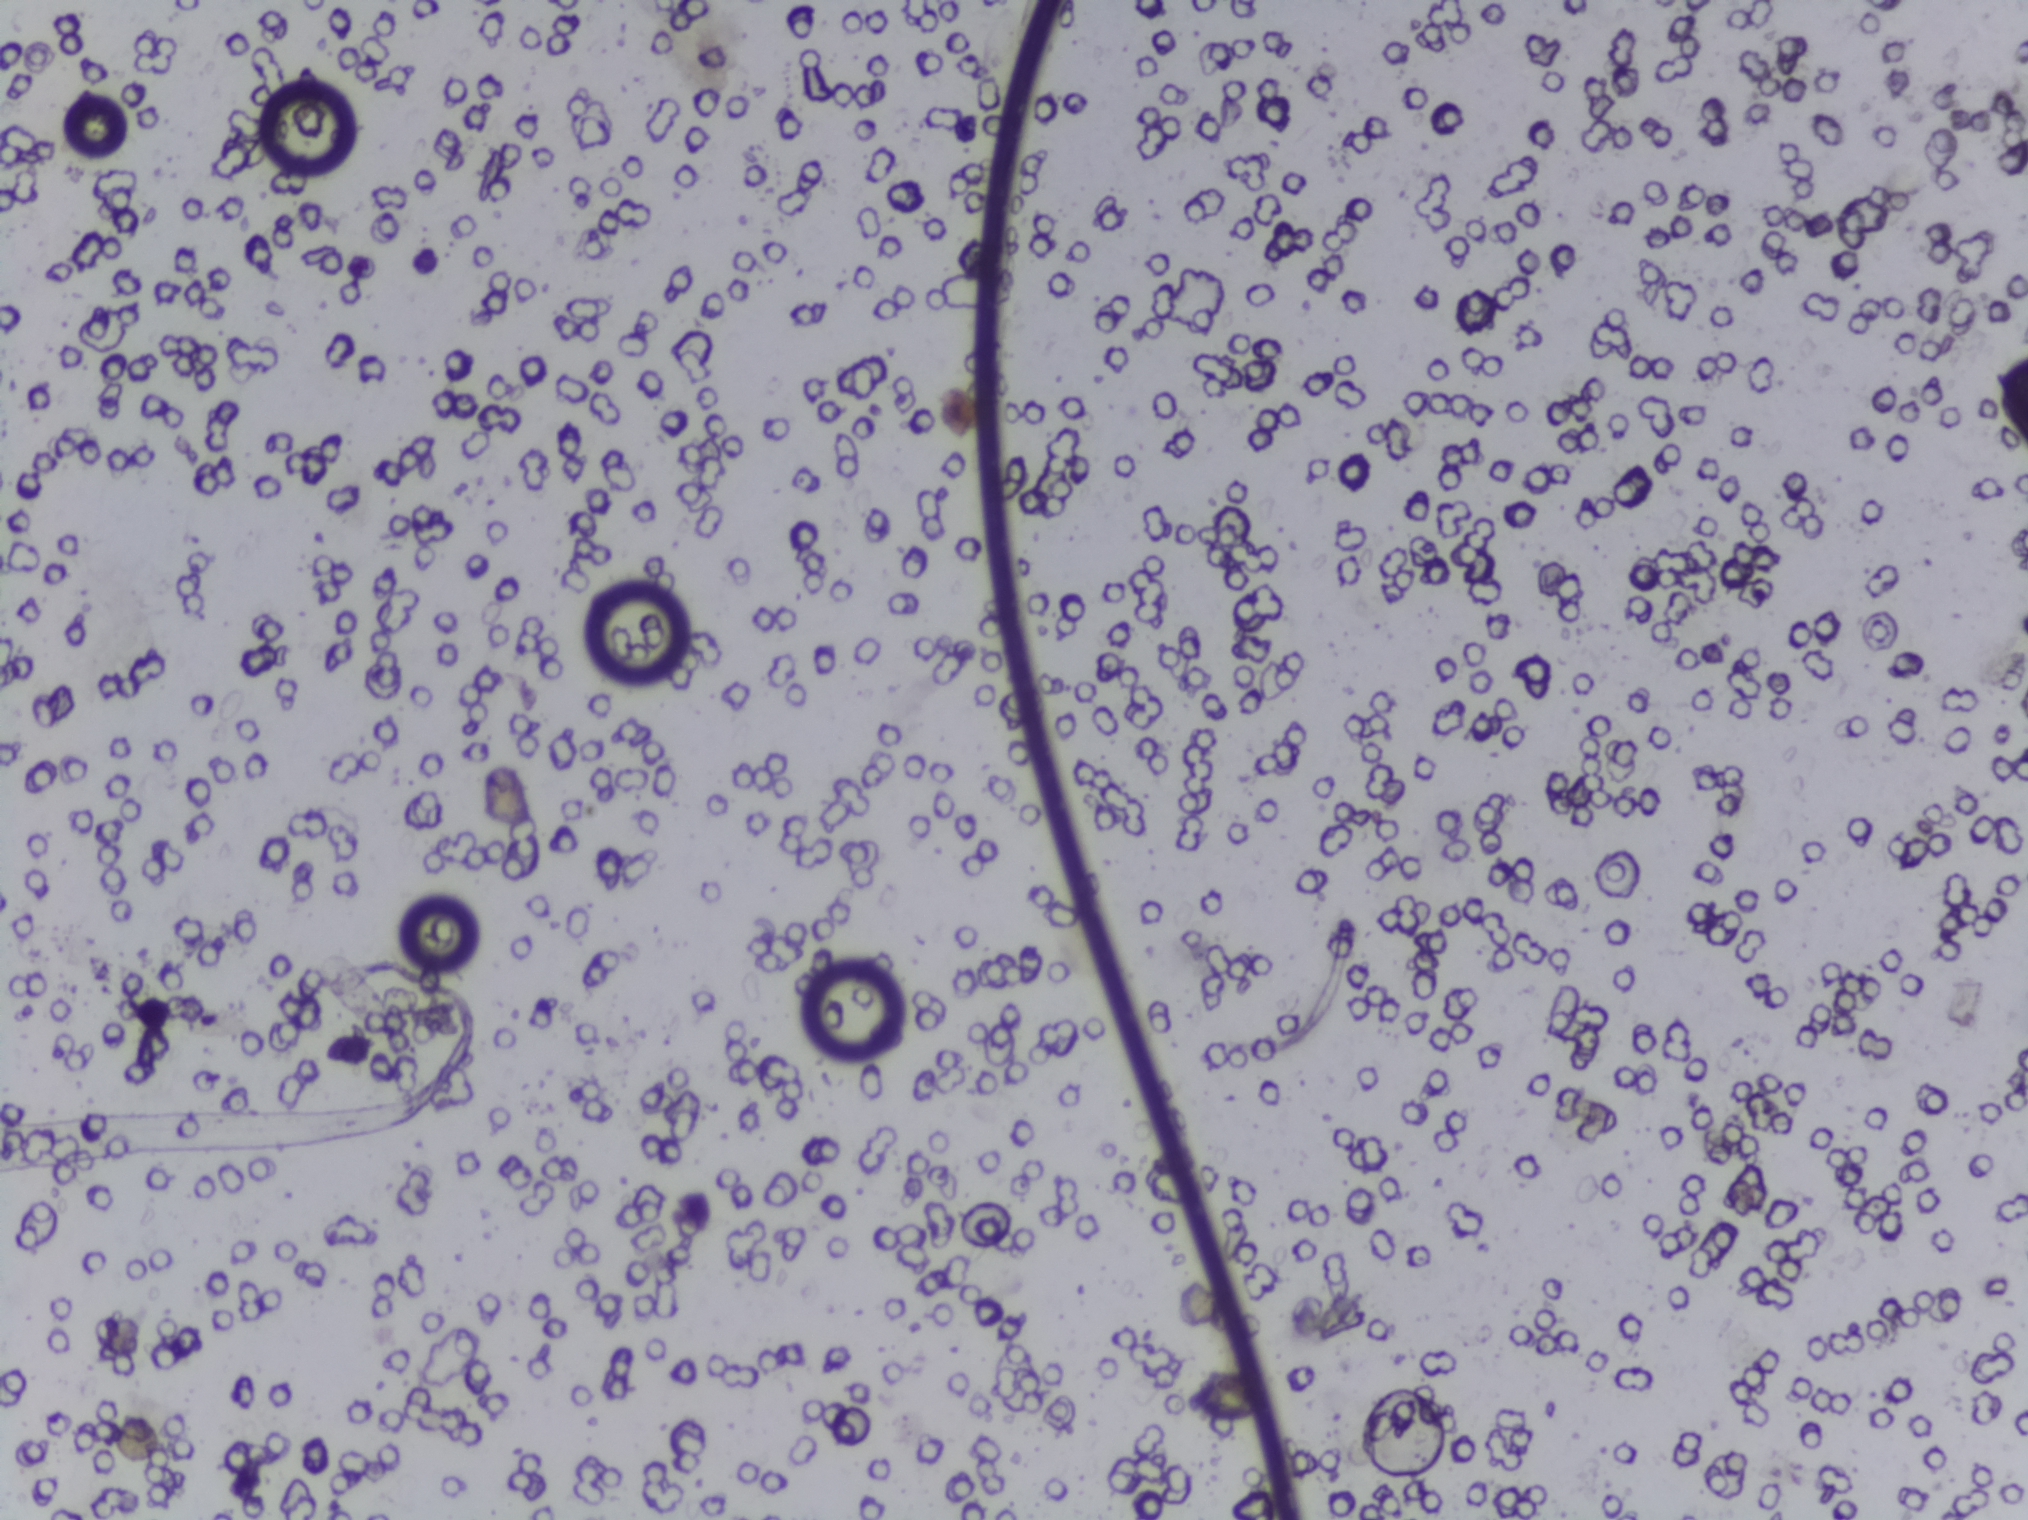
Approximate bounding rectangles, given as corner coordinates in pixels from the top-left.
The expert annotation marks no Schistosoma egg in this field of view.
Photomicrograph of a urine filtration membrane, 4× objective.